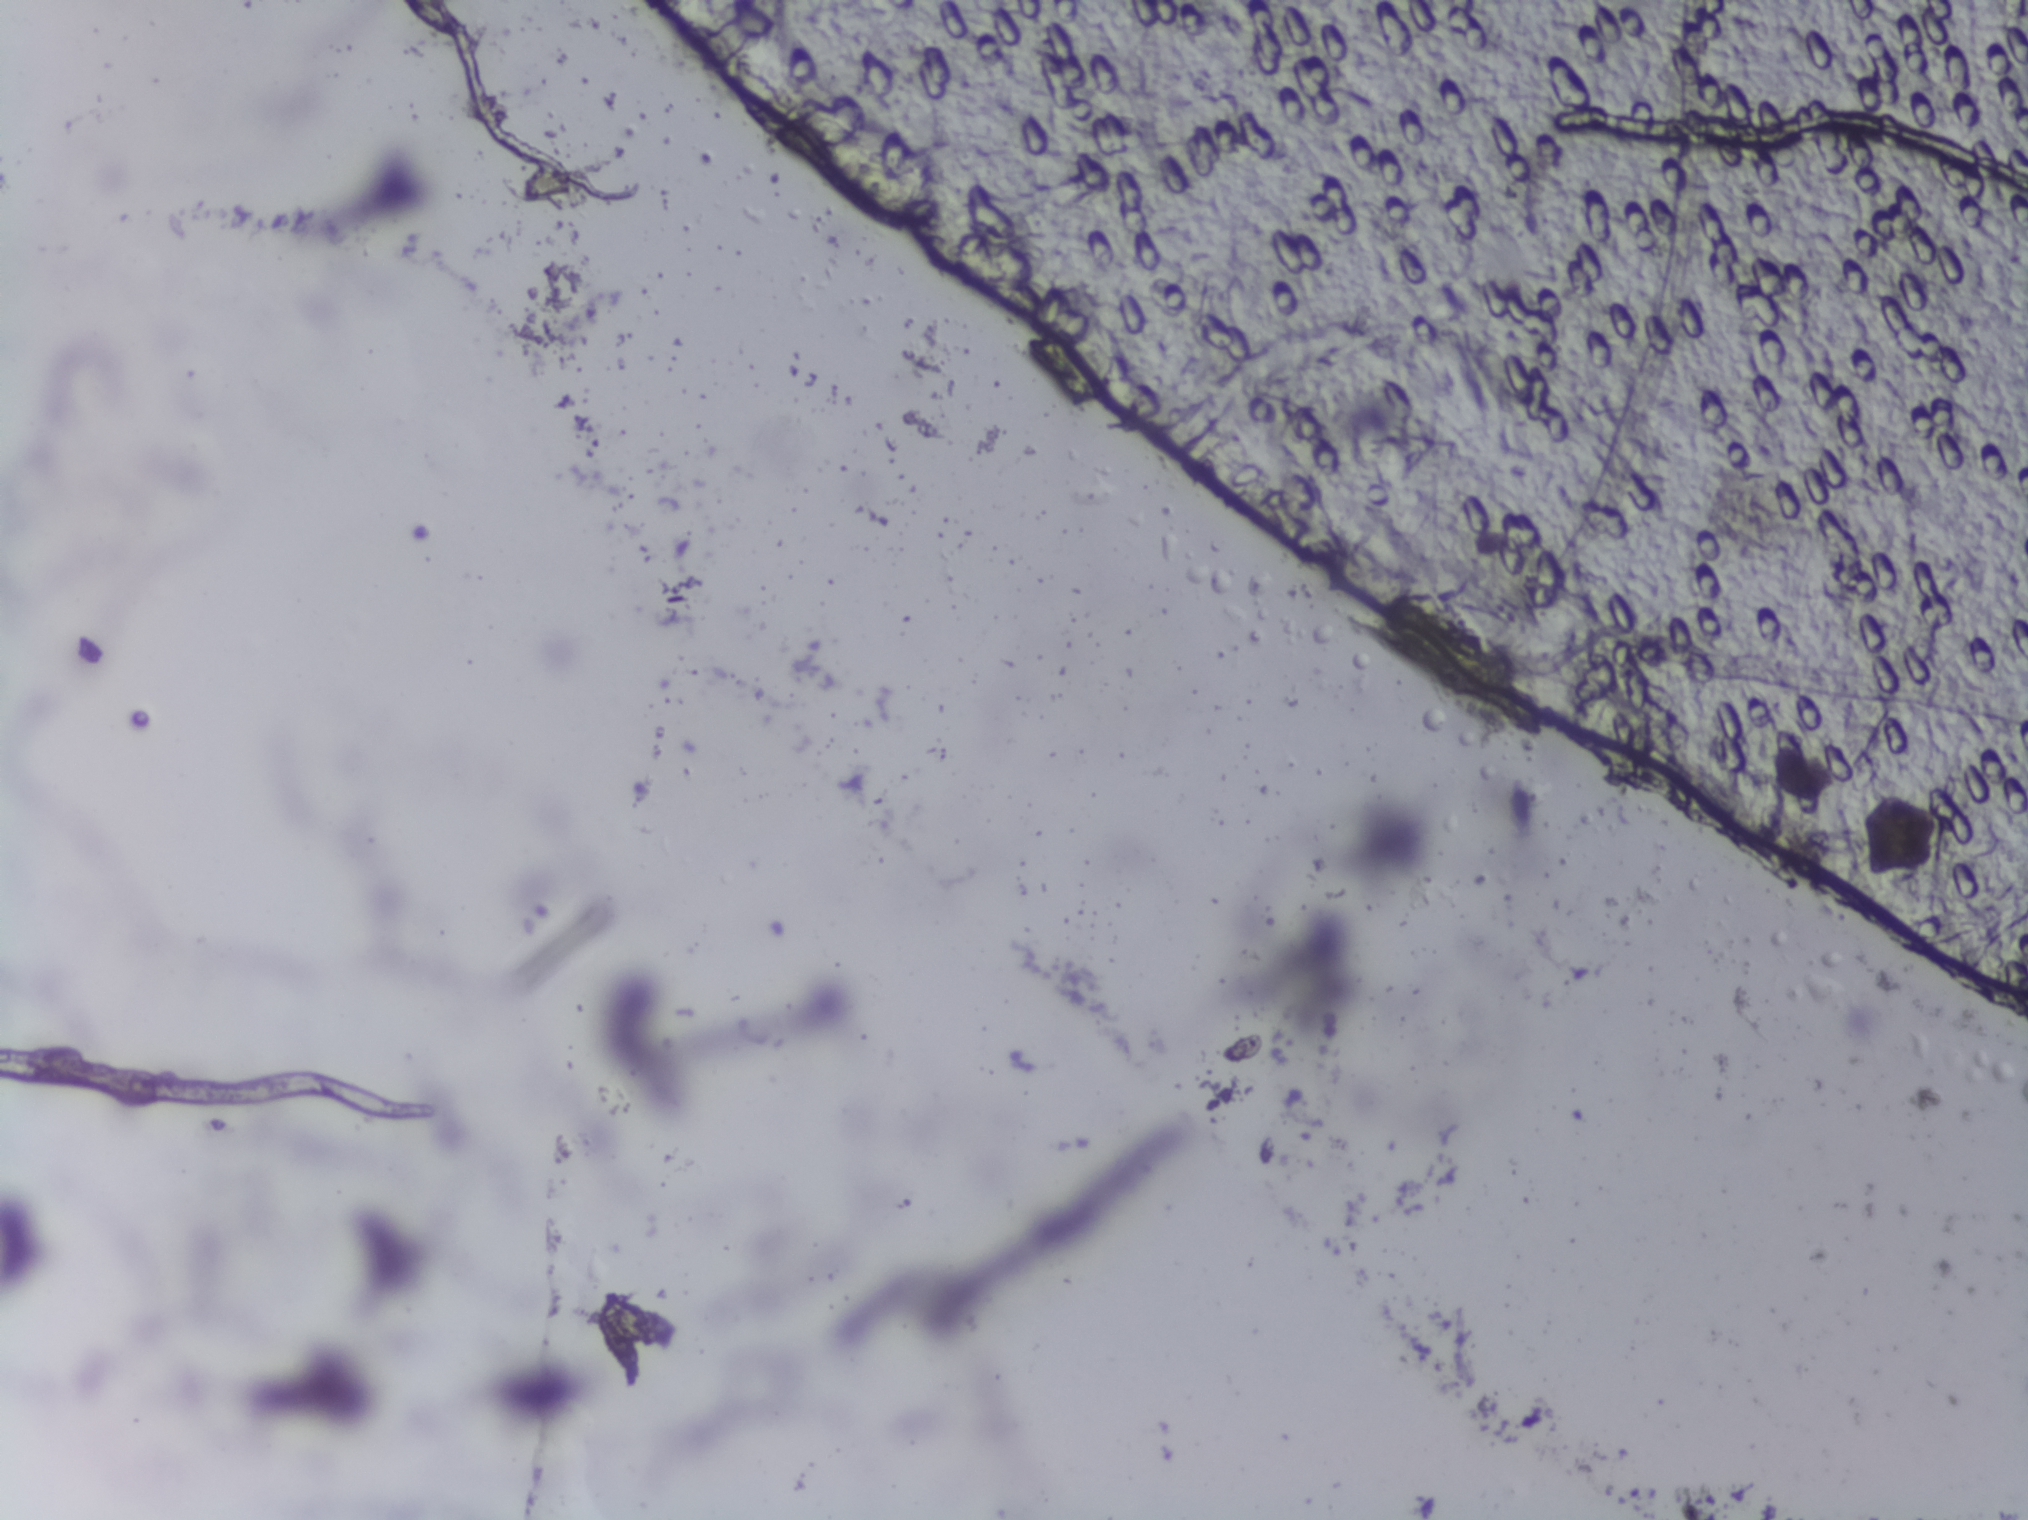
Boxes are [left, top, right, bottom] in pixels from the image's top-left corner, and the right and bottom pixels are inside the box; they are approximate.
Schistosoma eggs: none outlined.
Microscope photograph (4× objective) of a membrane that a urine sample was filtered through. The field of view is about 1.5 mm × 1.1 mm.